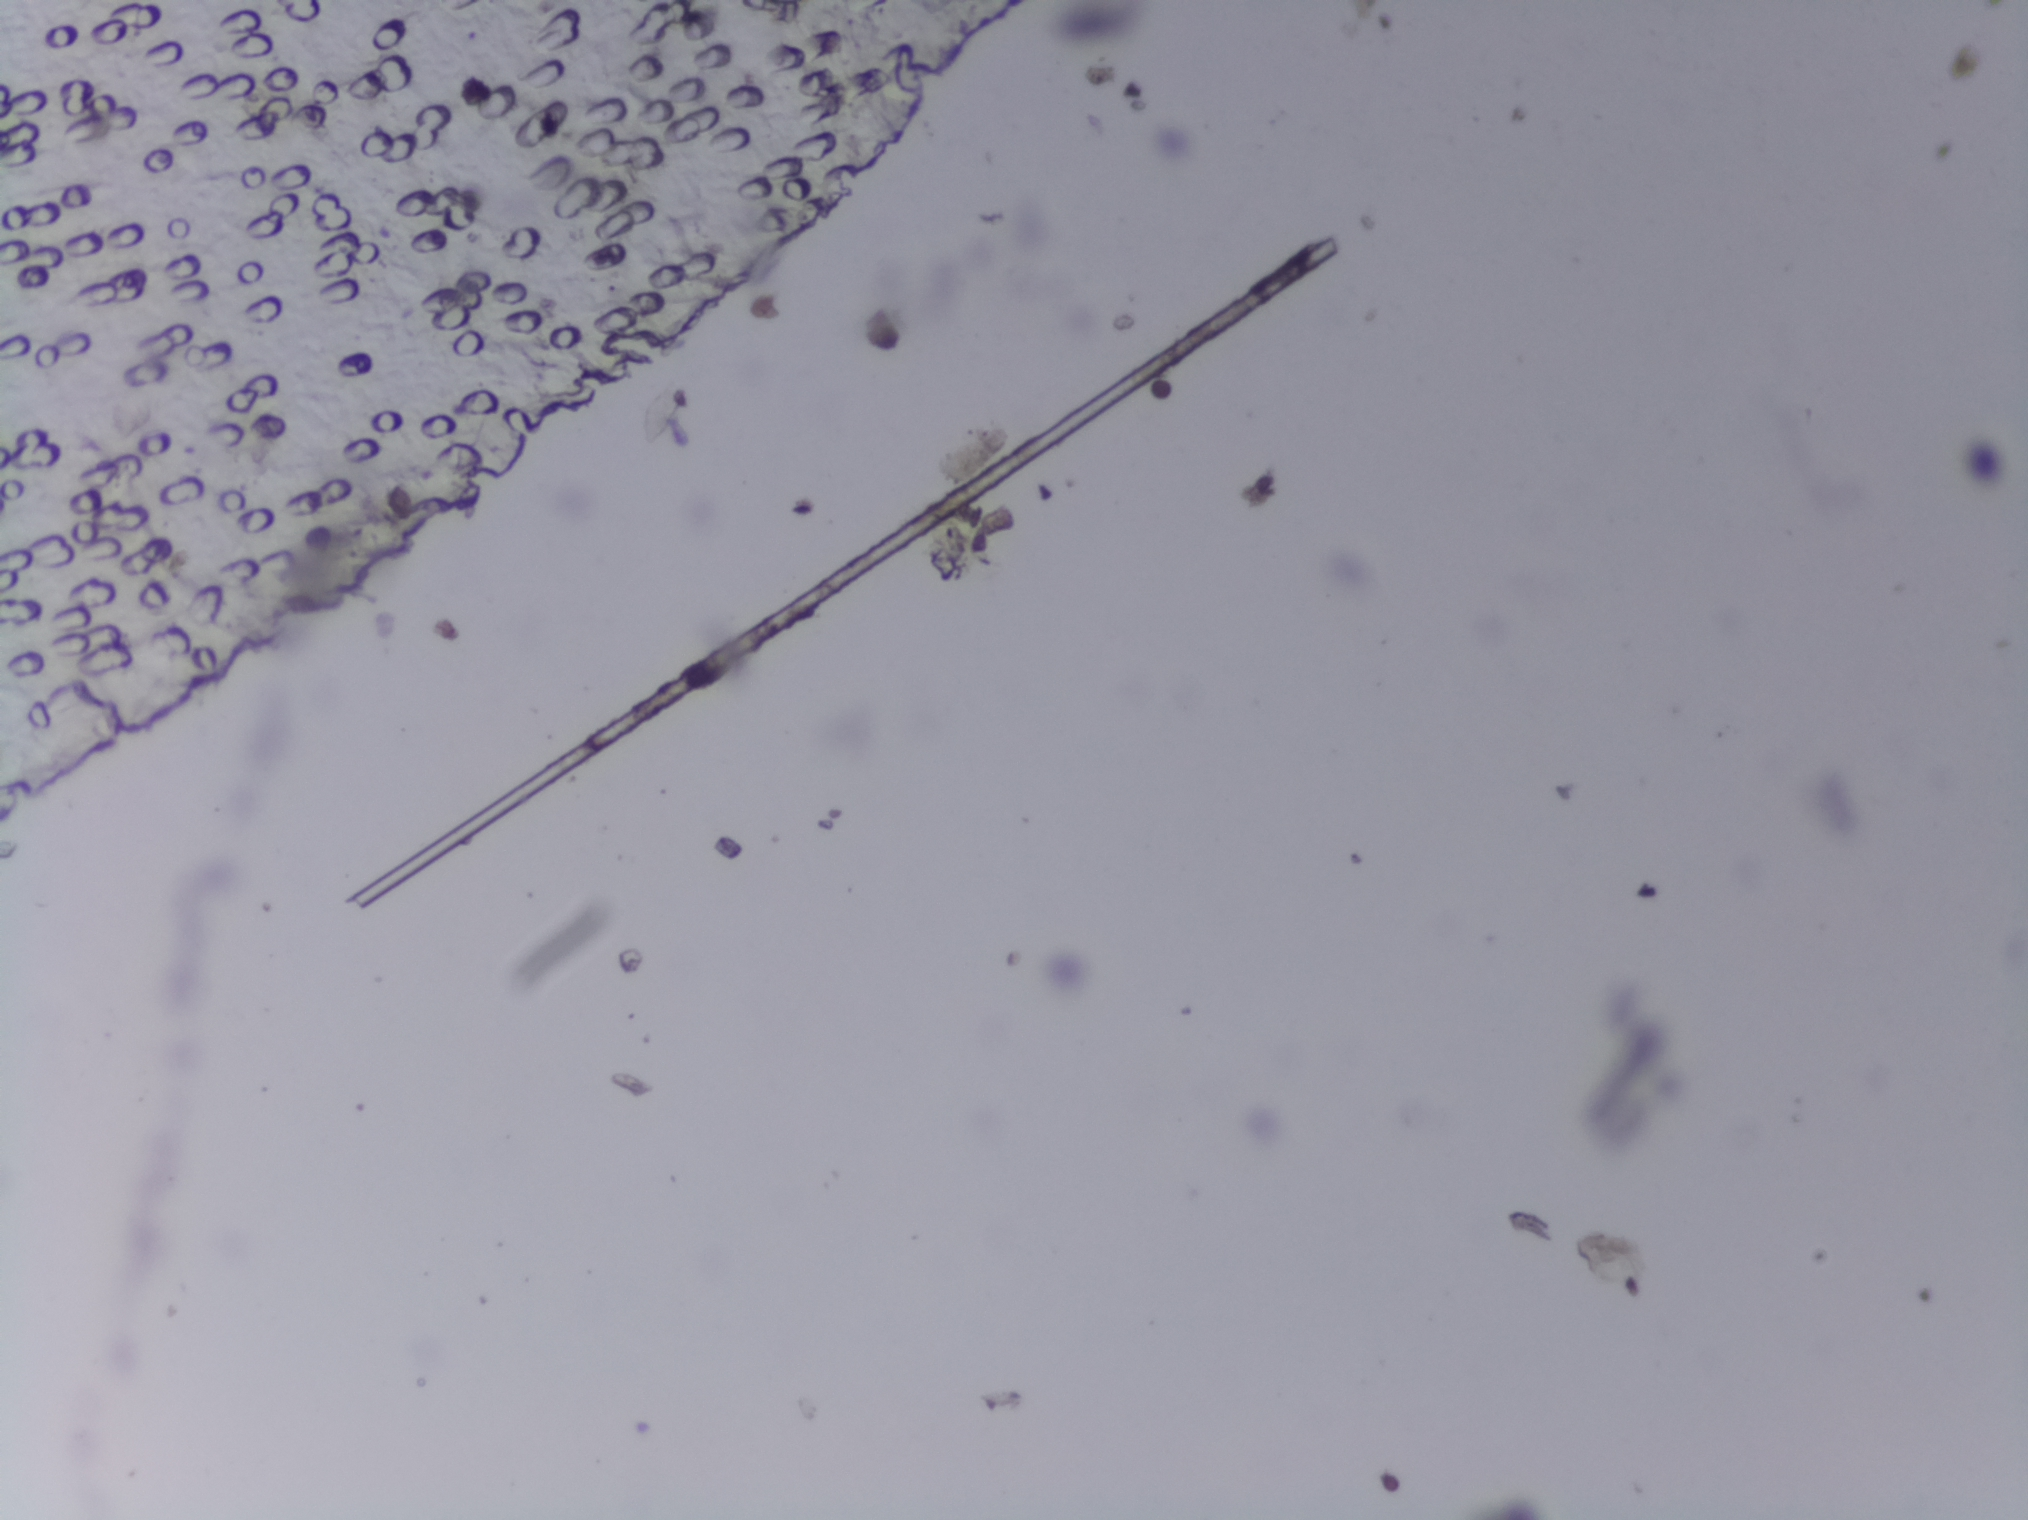
Urine filter membrane photographed through a 4× microscope objective.
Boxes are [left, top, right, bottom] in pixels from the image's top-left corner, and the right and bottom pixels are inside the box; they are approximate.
No area of this image was outlined as a Schistosoma egg.